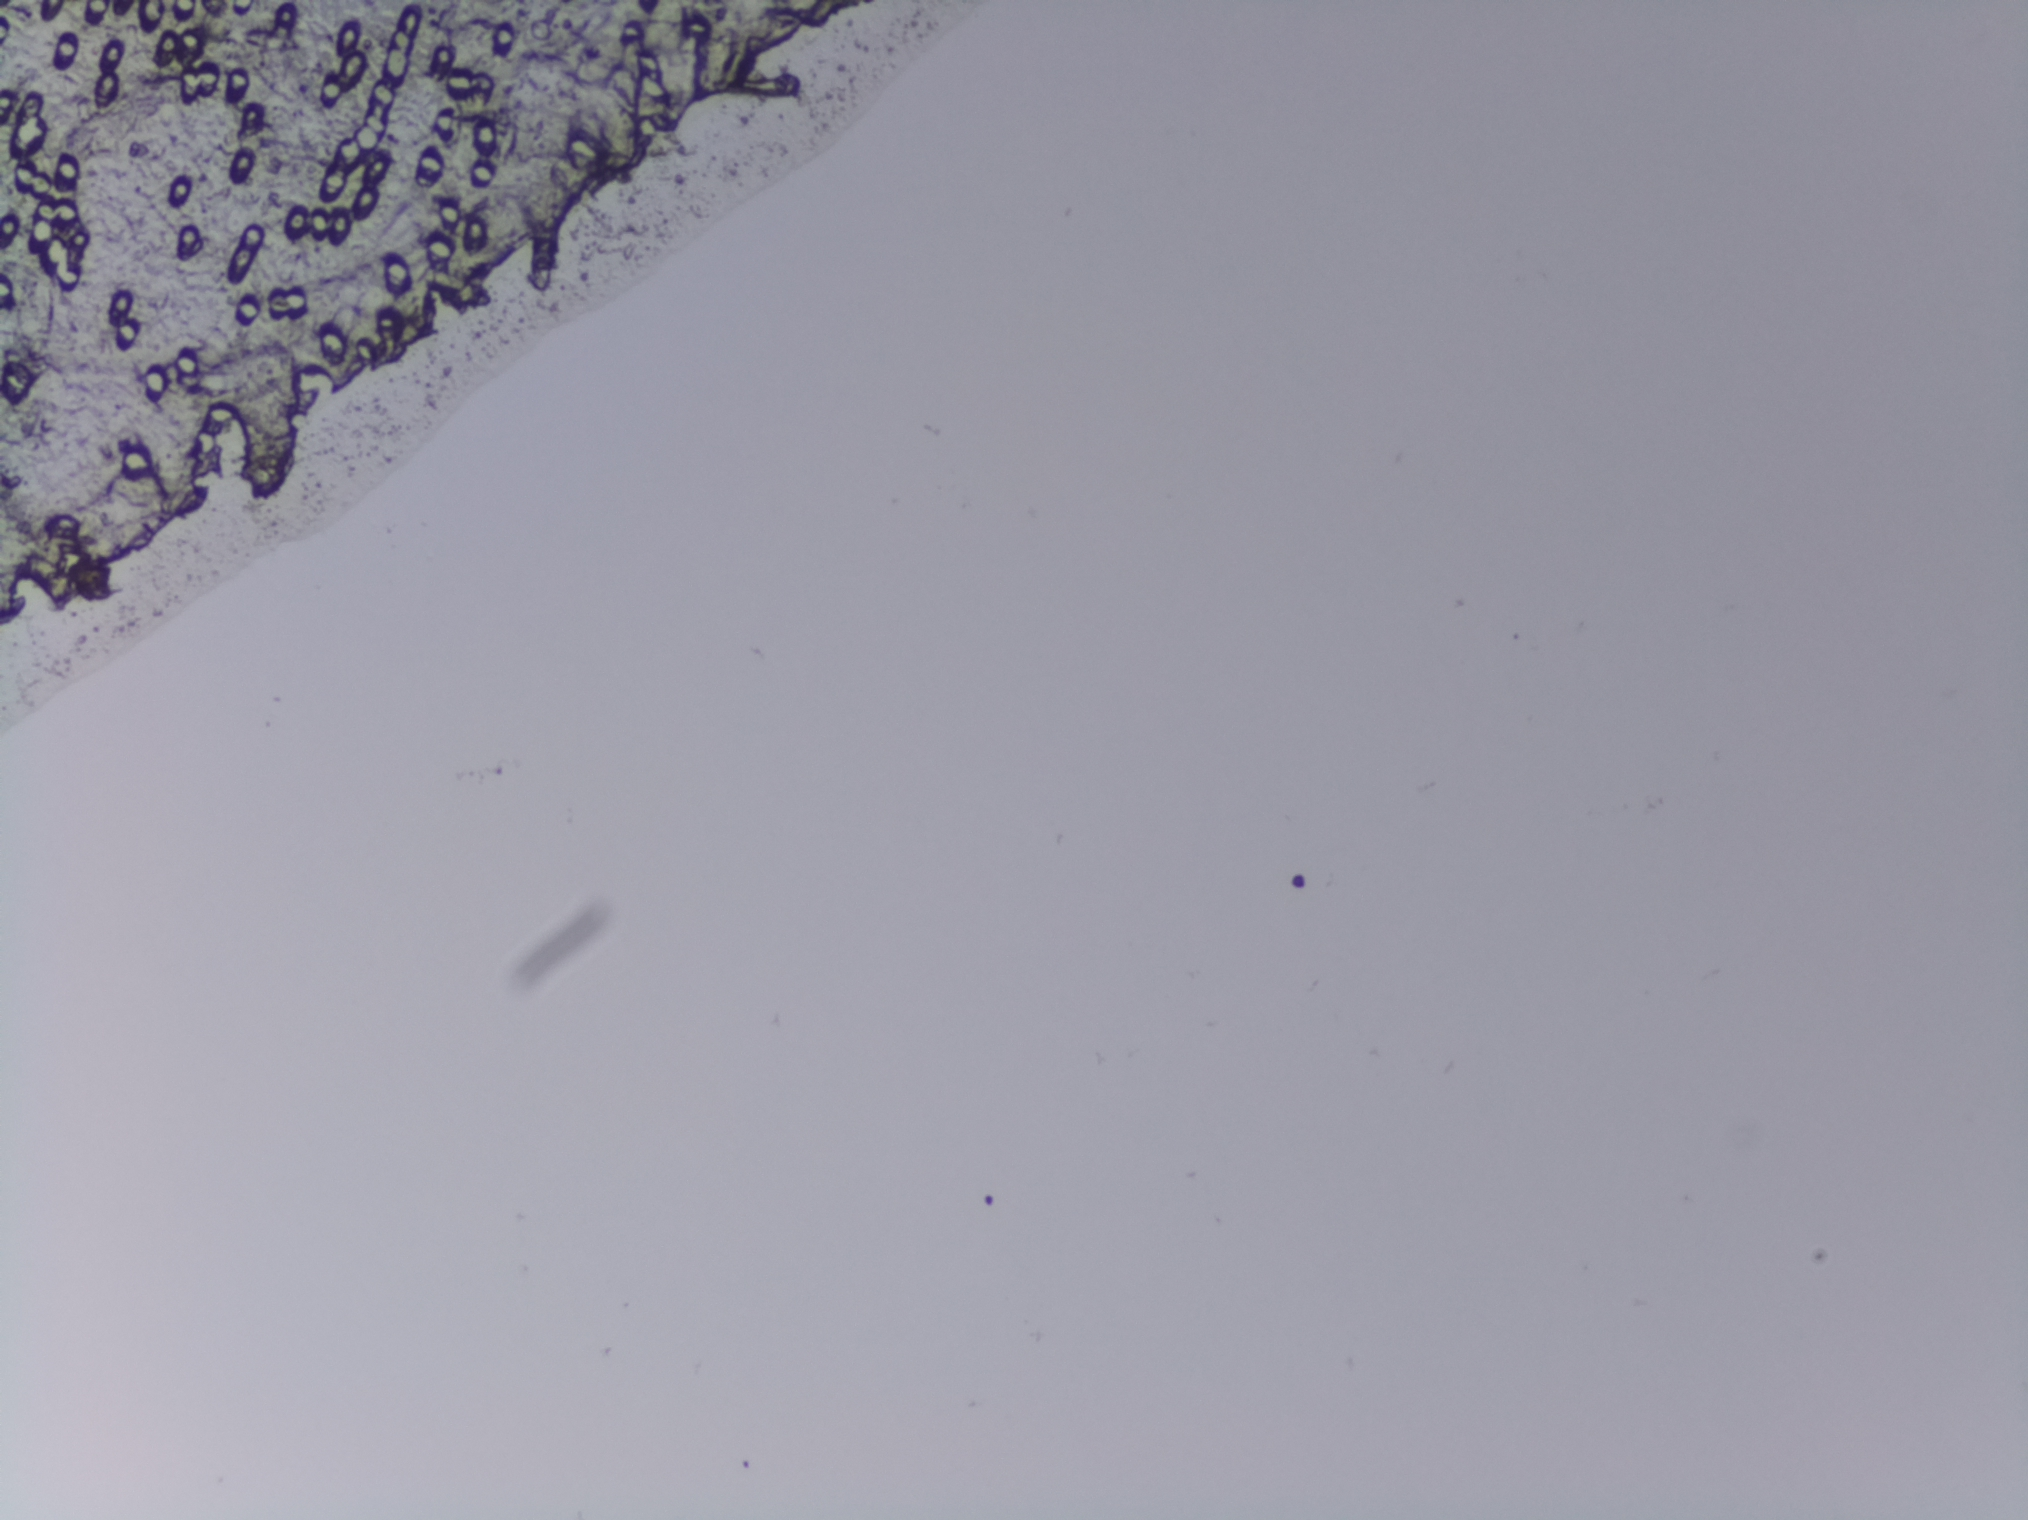
Urine filtration membrane under a 4× objective, photographed by an automated digital microscope. Field of view: about 1.5 mm wide and 1.1 mm high.
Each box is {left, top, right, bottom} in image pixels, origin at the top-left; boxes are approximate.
The expert annotation outlines no Schistosoma egg in this image.